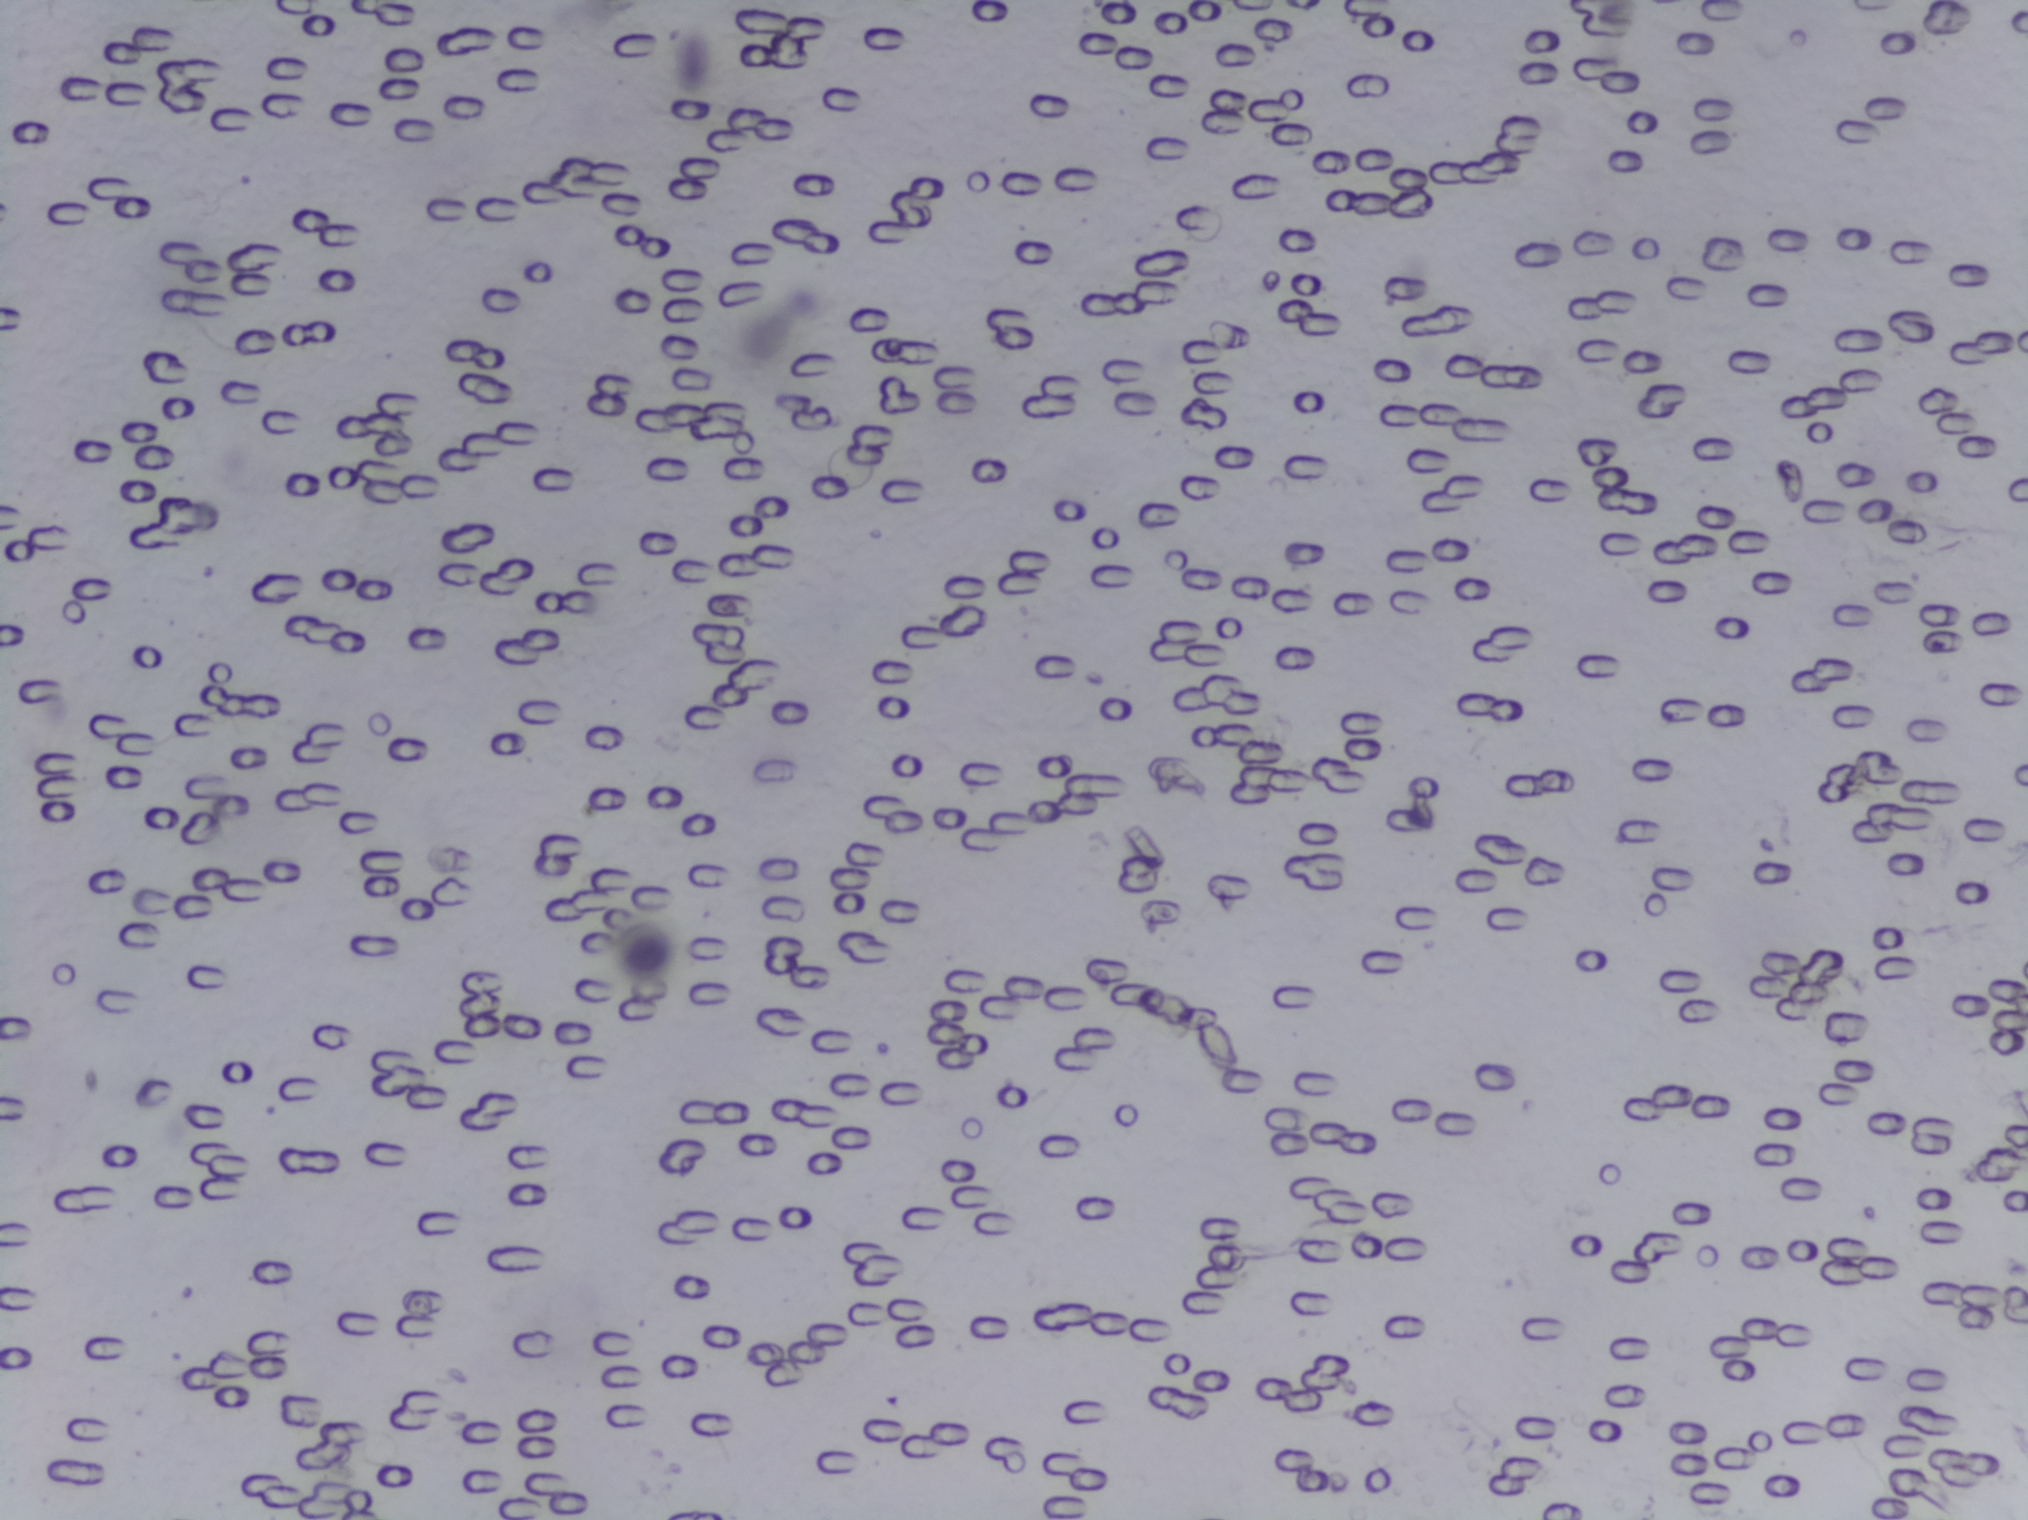
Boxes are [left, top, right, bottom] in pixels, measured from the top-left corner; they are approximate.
No Schistosoma egg is outlined in this image's expert annotation.
Microscope photograph (4× objective) of a membrane that a urine sample was filtered through.